Urine filtration membrane under a 4× objective, photographed by an automated digital microscope. The image covers about 1.5 × 1.1 mm of the membrane.
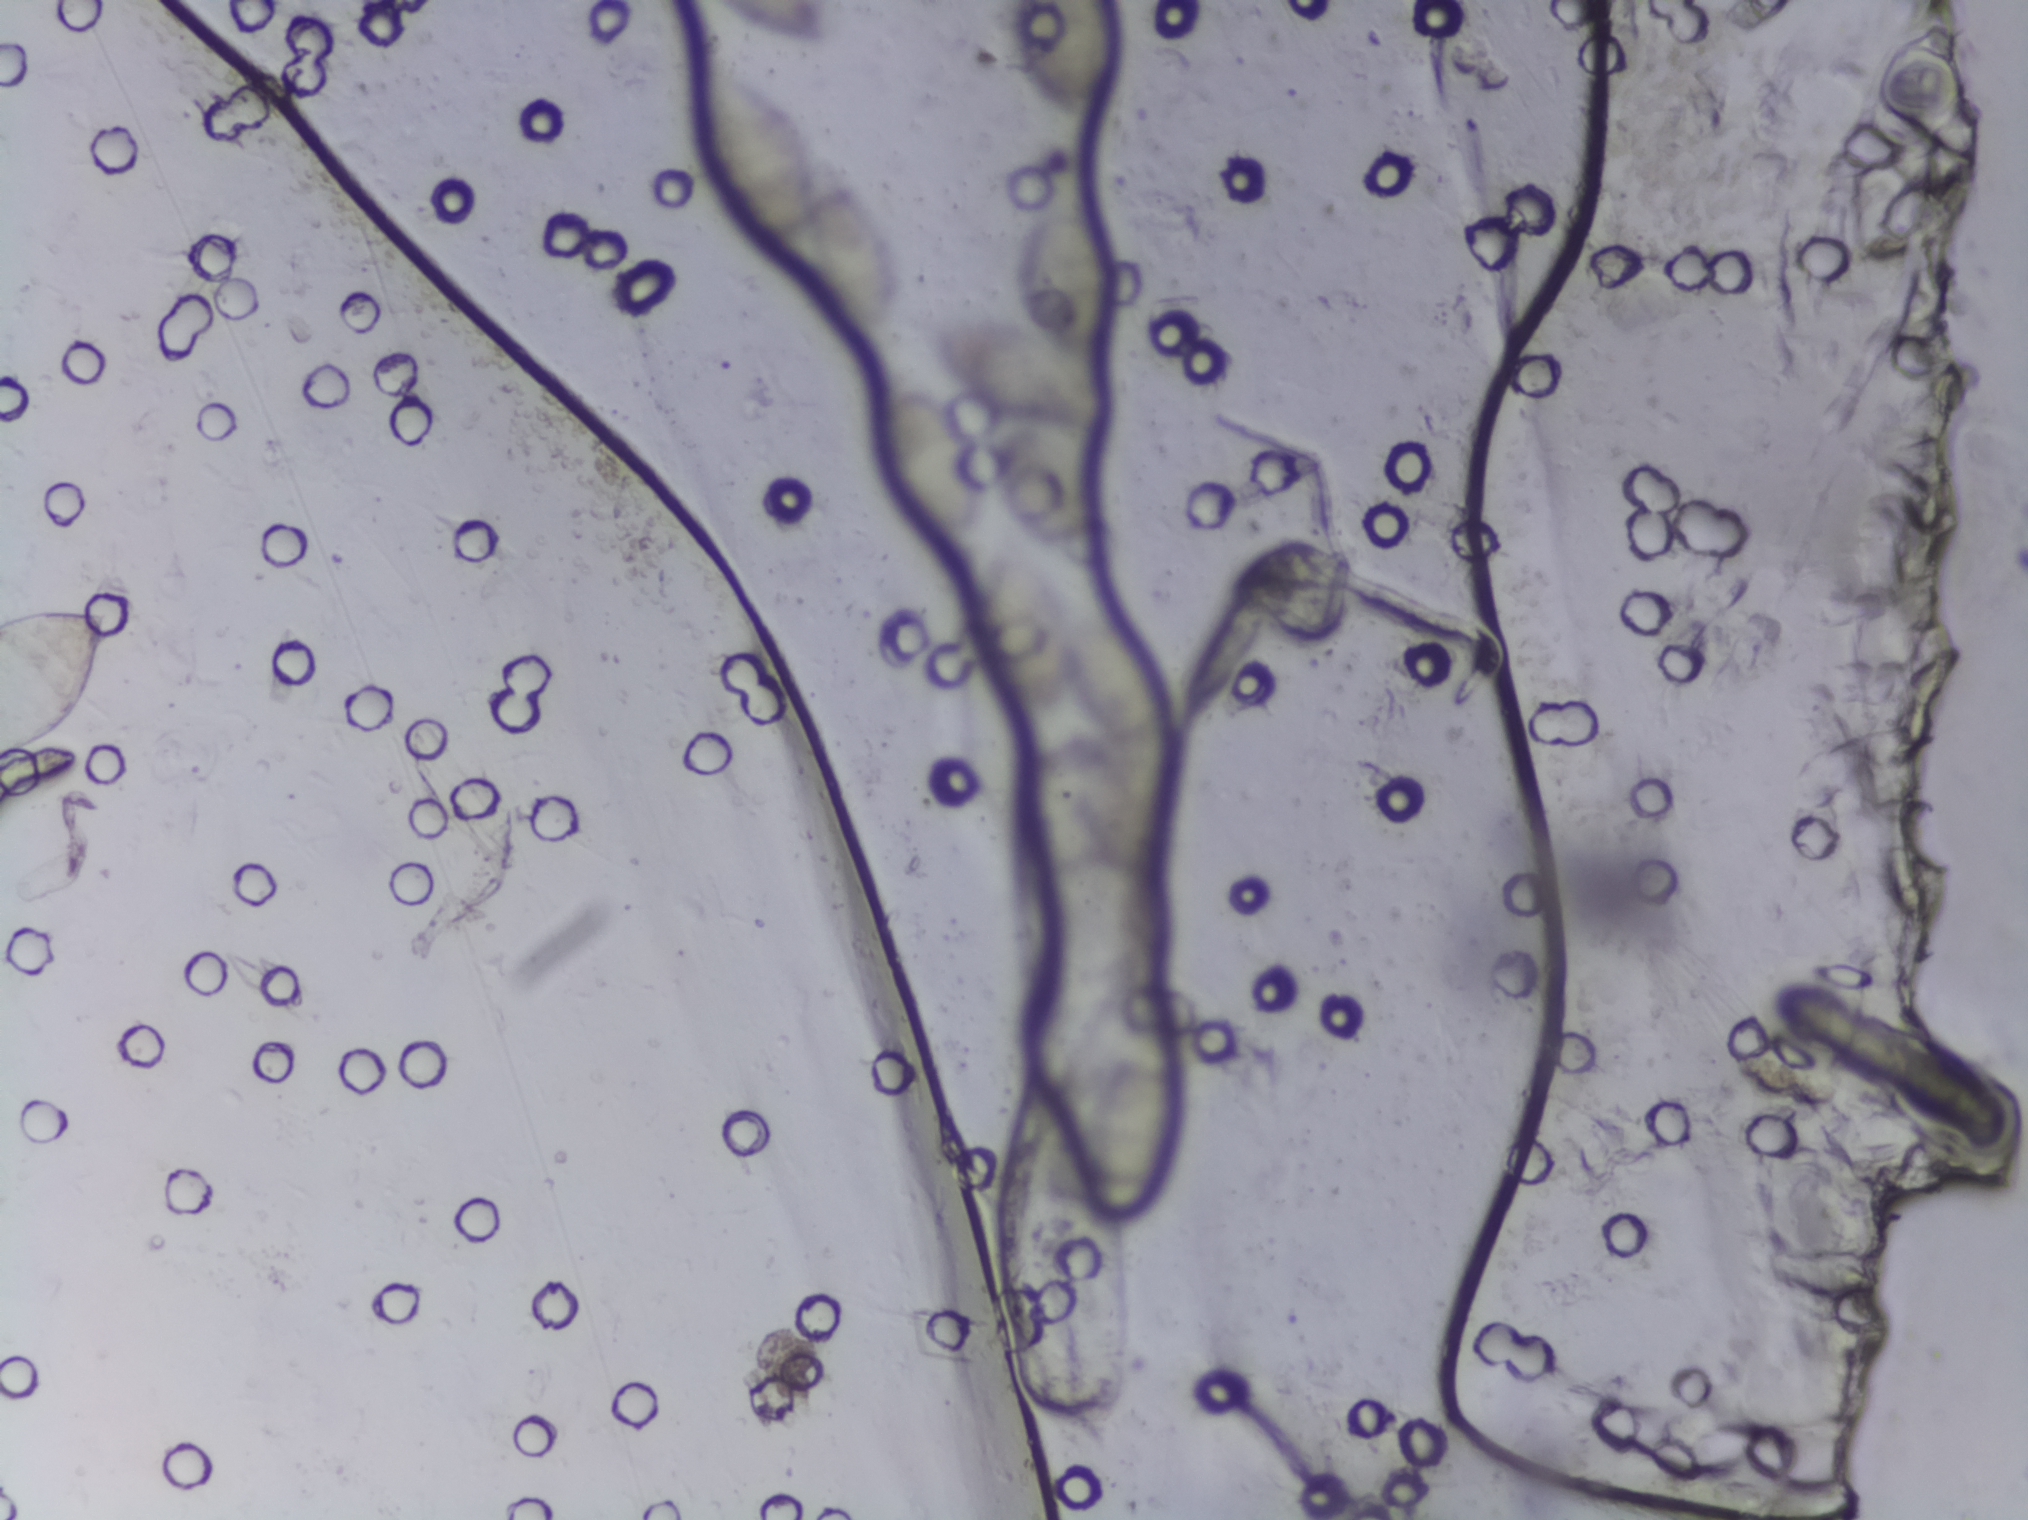
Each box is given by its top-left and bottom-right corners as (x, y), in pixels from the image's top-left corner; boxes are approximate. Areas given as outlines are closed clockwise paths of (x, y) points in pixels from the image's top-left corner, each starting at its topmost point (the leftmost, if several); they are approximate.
Areas outlined as Schistosoma eggs: box top-left (0, 608), bottom-right (112, 758) (reaching the left edge of the frame); box top-left (713, 0), bottom-right (834, 53) (reaching the top edge of the frame); outline (711, 56), (768, 76), (788, 92), (800, 126), (870, 180), (902, 242), (909, 314), (926, 308), (1028, 314), (1017, 282), (1015, 217), (1030, 169), (1046, 158), (1053, 168), (1068, 162), (1068, 176), (1098, 216), (1116, 264), (1116, 321), (1104, 362), (1120, 411), (1073, 422), (1106, 460), (1114, 544), (1108, 567), (1081, 571), (1061, 561), (997, 504), (983, 452), (981, 408), (948, 378), (906, 319), (884, 341), (854, 331), (823, 292), (818, 266), (800, 265), (758, 238), (724, 200), (699, 102), (699, 66) (eggs clustered together); box top-left (873, 374), bottom-right (984, 535); box top-left (1007, 0), bottom-right (1114, 121) (reaching the top edge of the frame); box top-left (979, 534), bottom-right (1164, 735); box top-left (1079, 1024), bottom-right (1166, 1217). An outlined area can hold more than one egg.